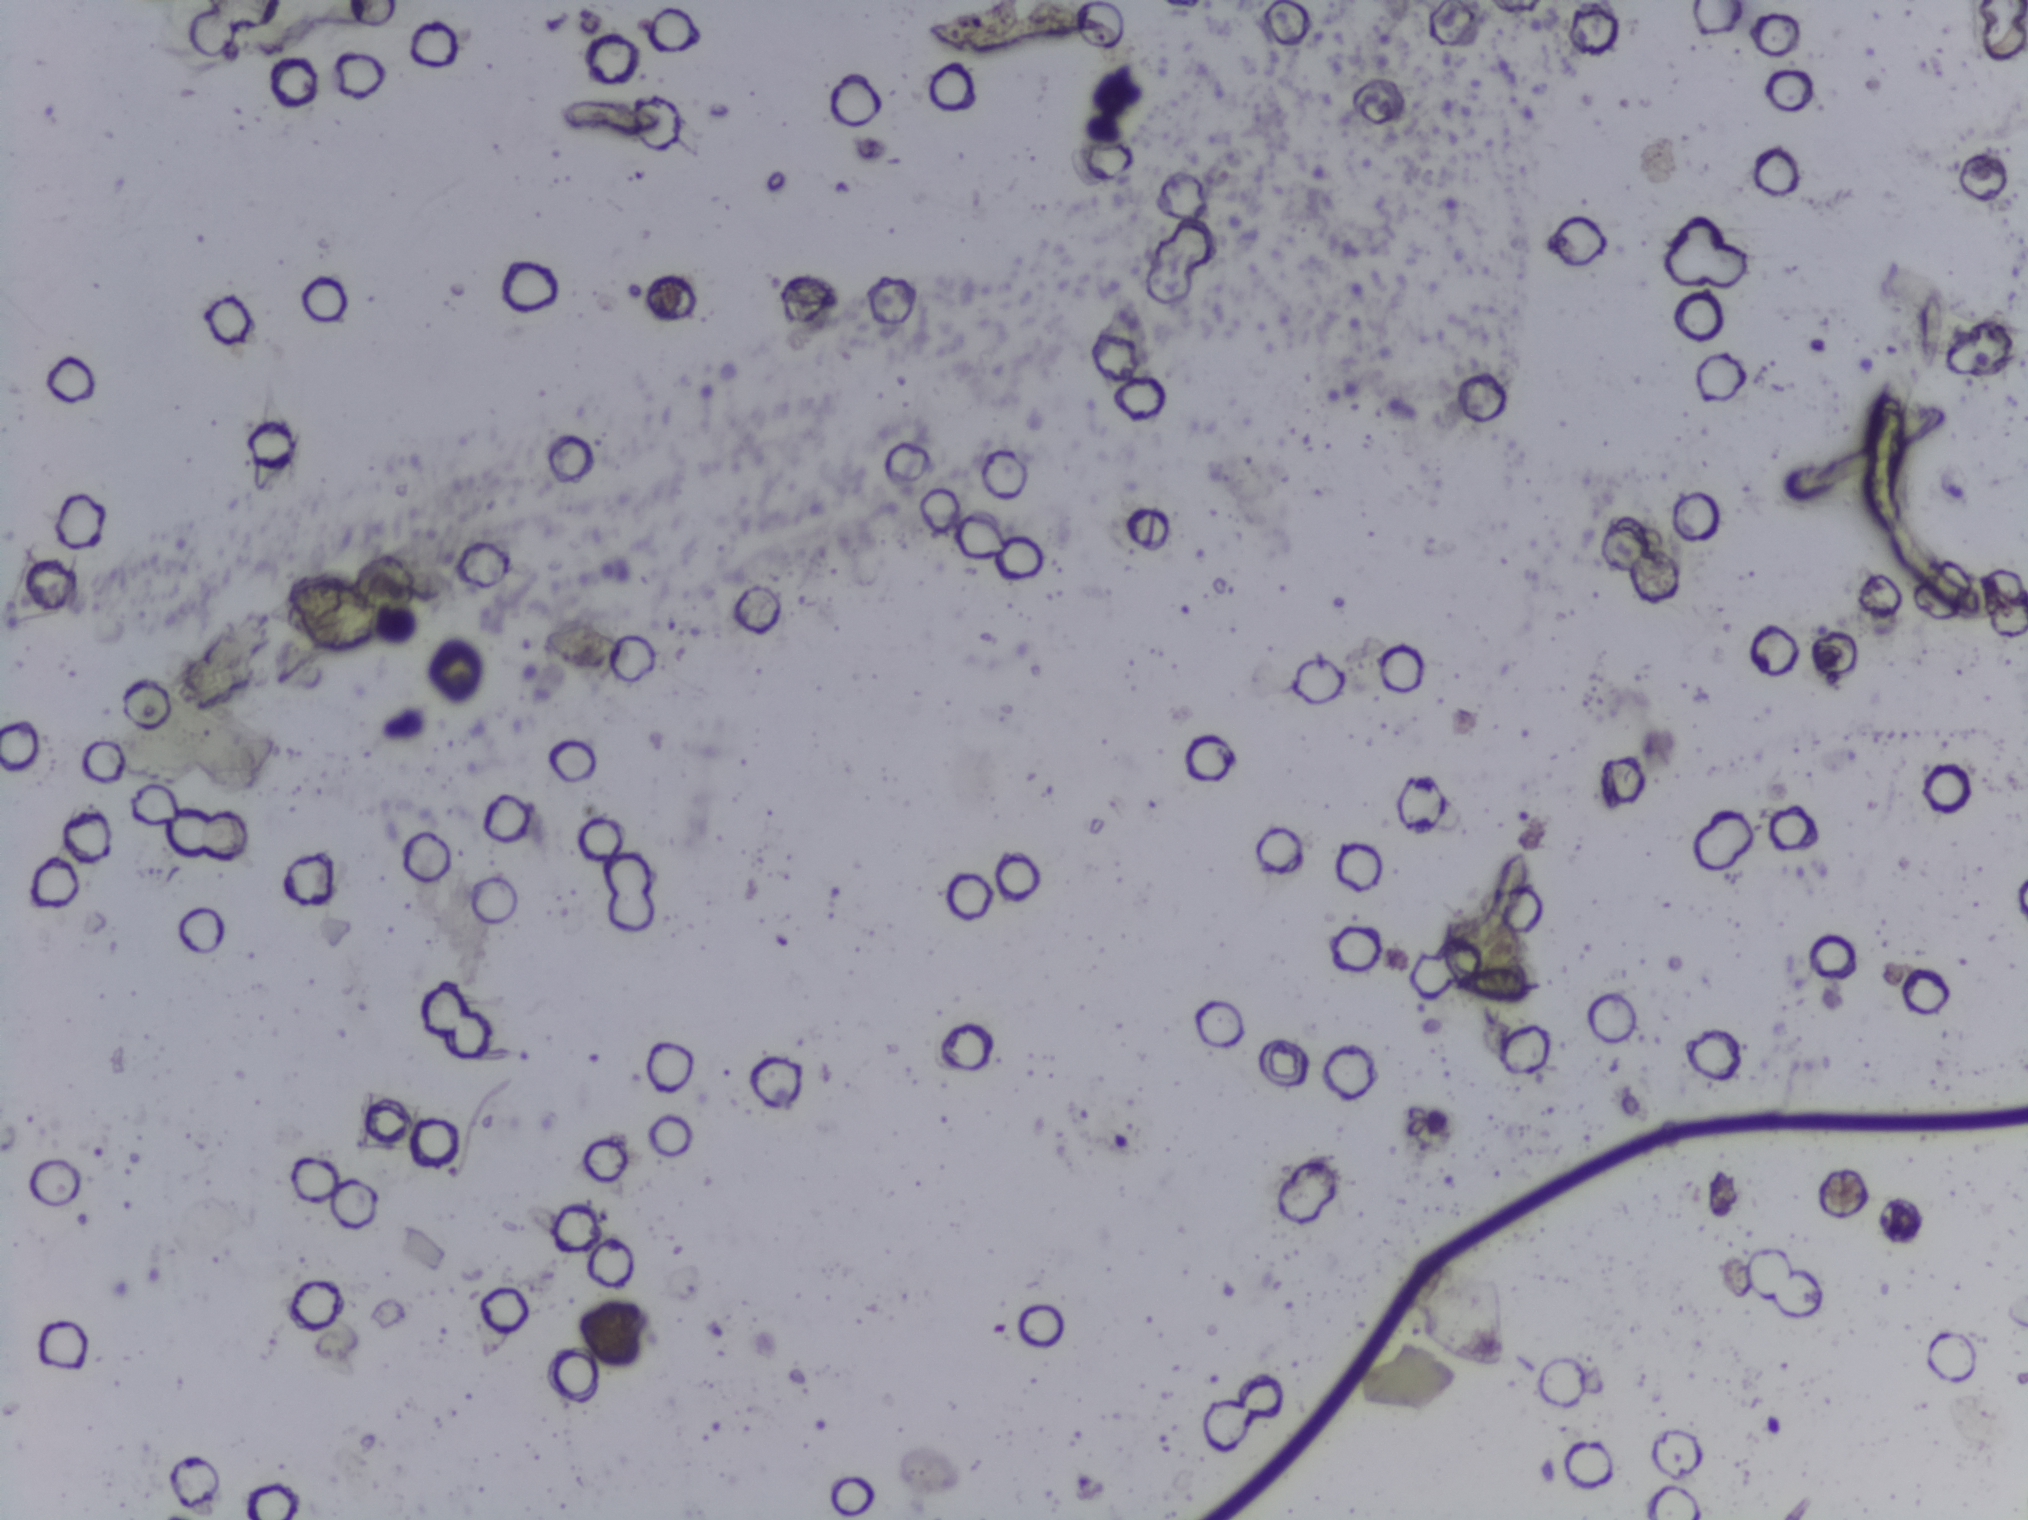
Urine filter membrane photographed through a 4× microscope objective.
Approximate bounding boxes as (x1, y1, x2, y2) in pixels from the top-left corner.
The expert annotation outlines no Schistosoma egg in this image.